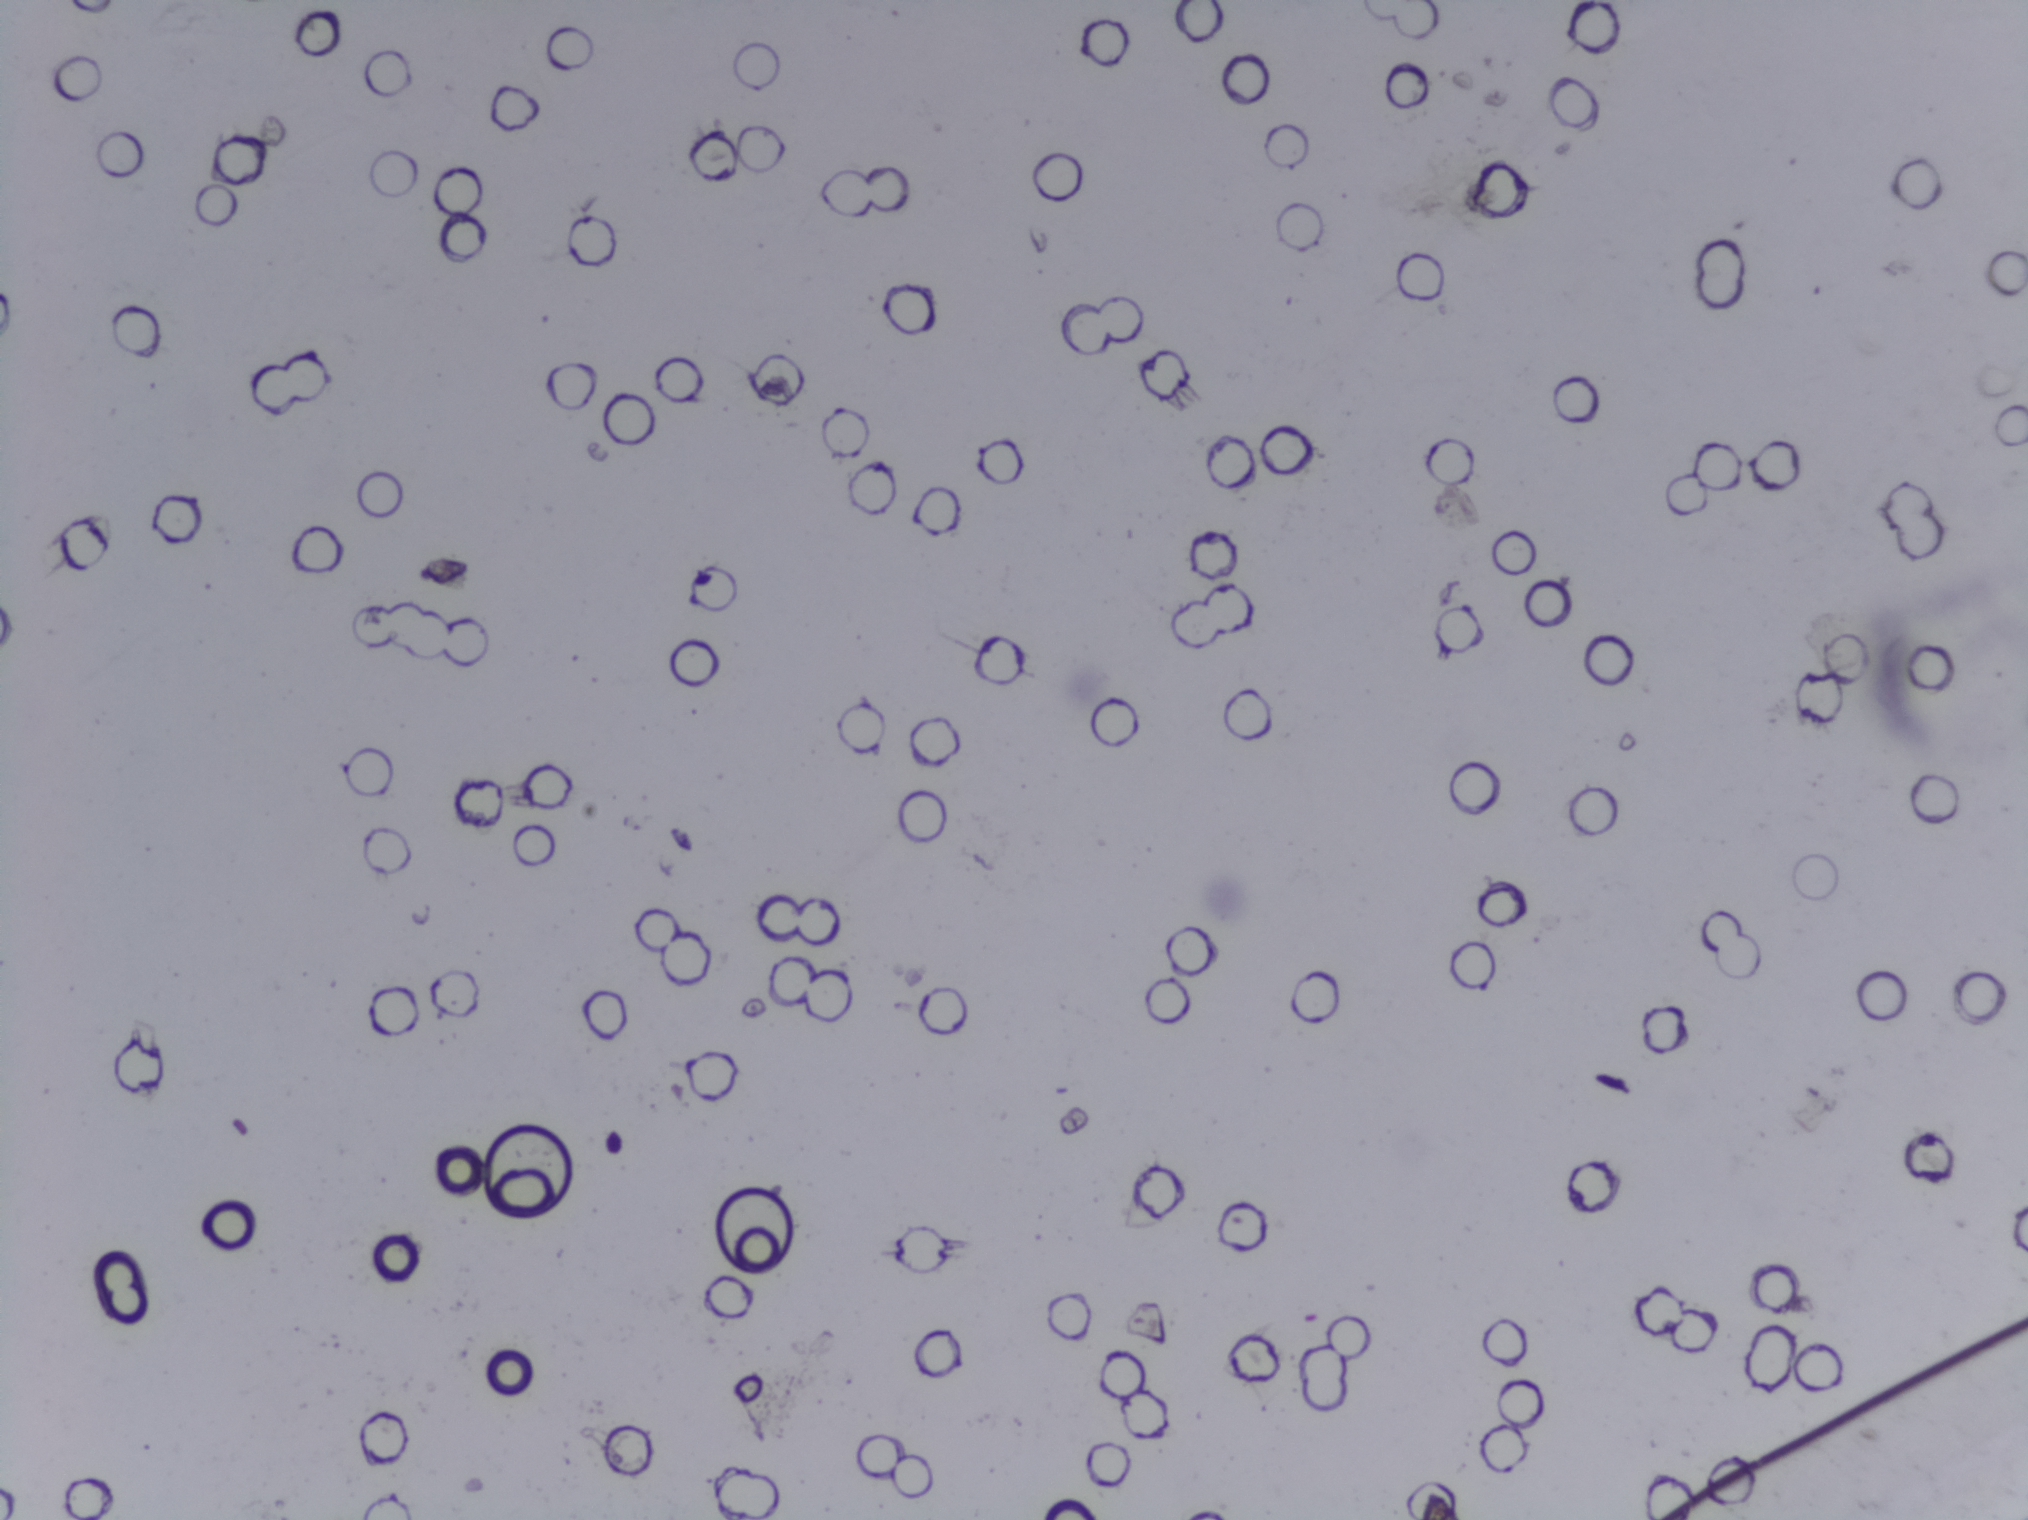
Photograph from an automated digital microscope: urine filter membrane, 4× objective. The image covers about 1.5 × 1.1 mm of the membrane.
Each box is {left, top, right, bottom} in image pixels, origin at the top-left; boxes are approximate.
The expert annotation marks no Schistosoma egg in this field of view.